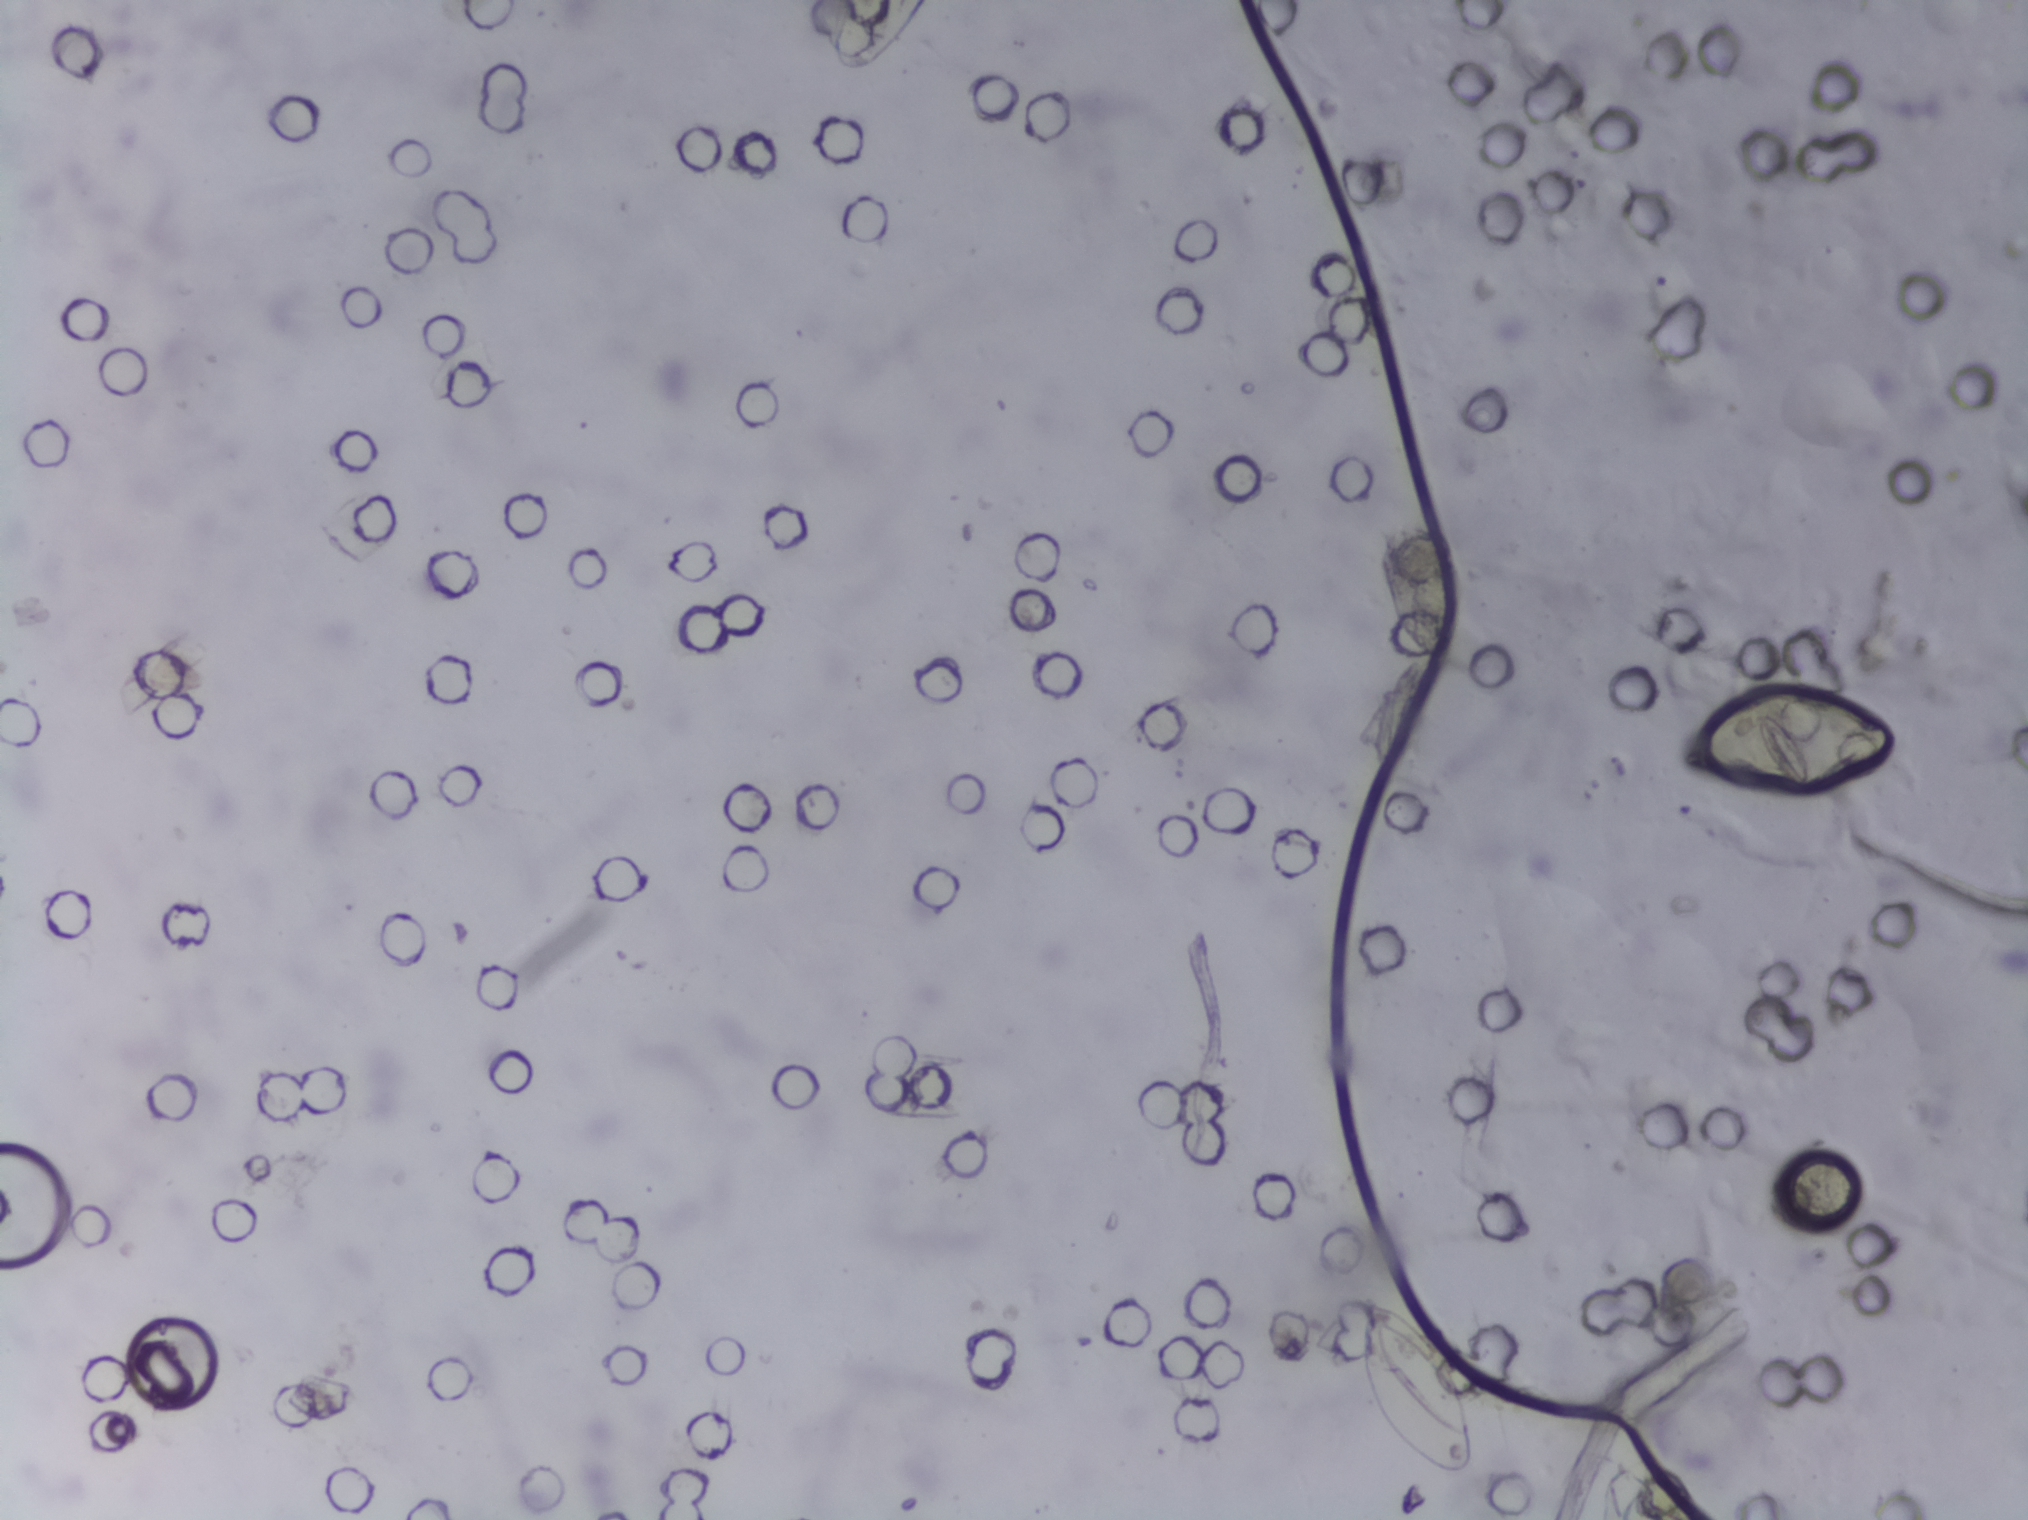
One field of view of a urine filter membrane, 4× objective, 2028 × 1520 pixels.
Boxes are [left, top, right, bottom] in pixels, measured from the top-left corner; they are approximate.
Findings: two areas outlined as Schistosoma eggs. Locations, left to right: [1358, 1293, 1472, 1476]; [1682, 686, 1893, 793]. About 1.0% of the image's pixels are marked (the marked pixels themselves, not the boxes around them). An outlined area can hold more than one egg. Any one outlined egg may, rarely, be S. mansoni rather than S. haematobium.